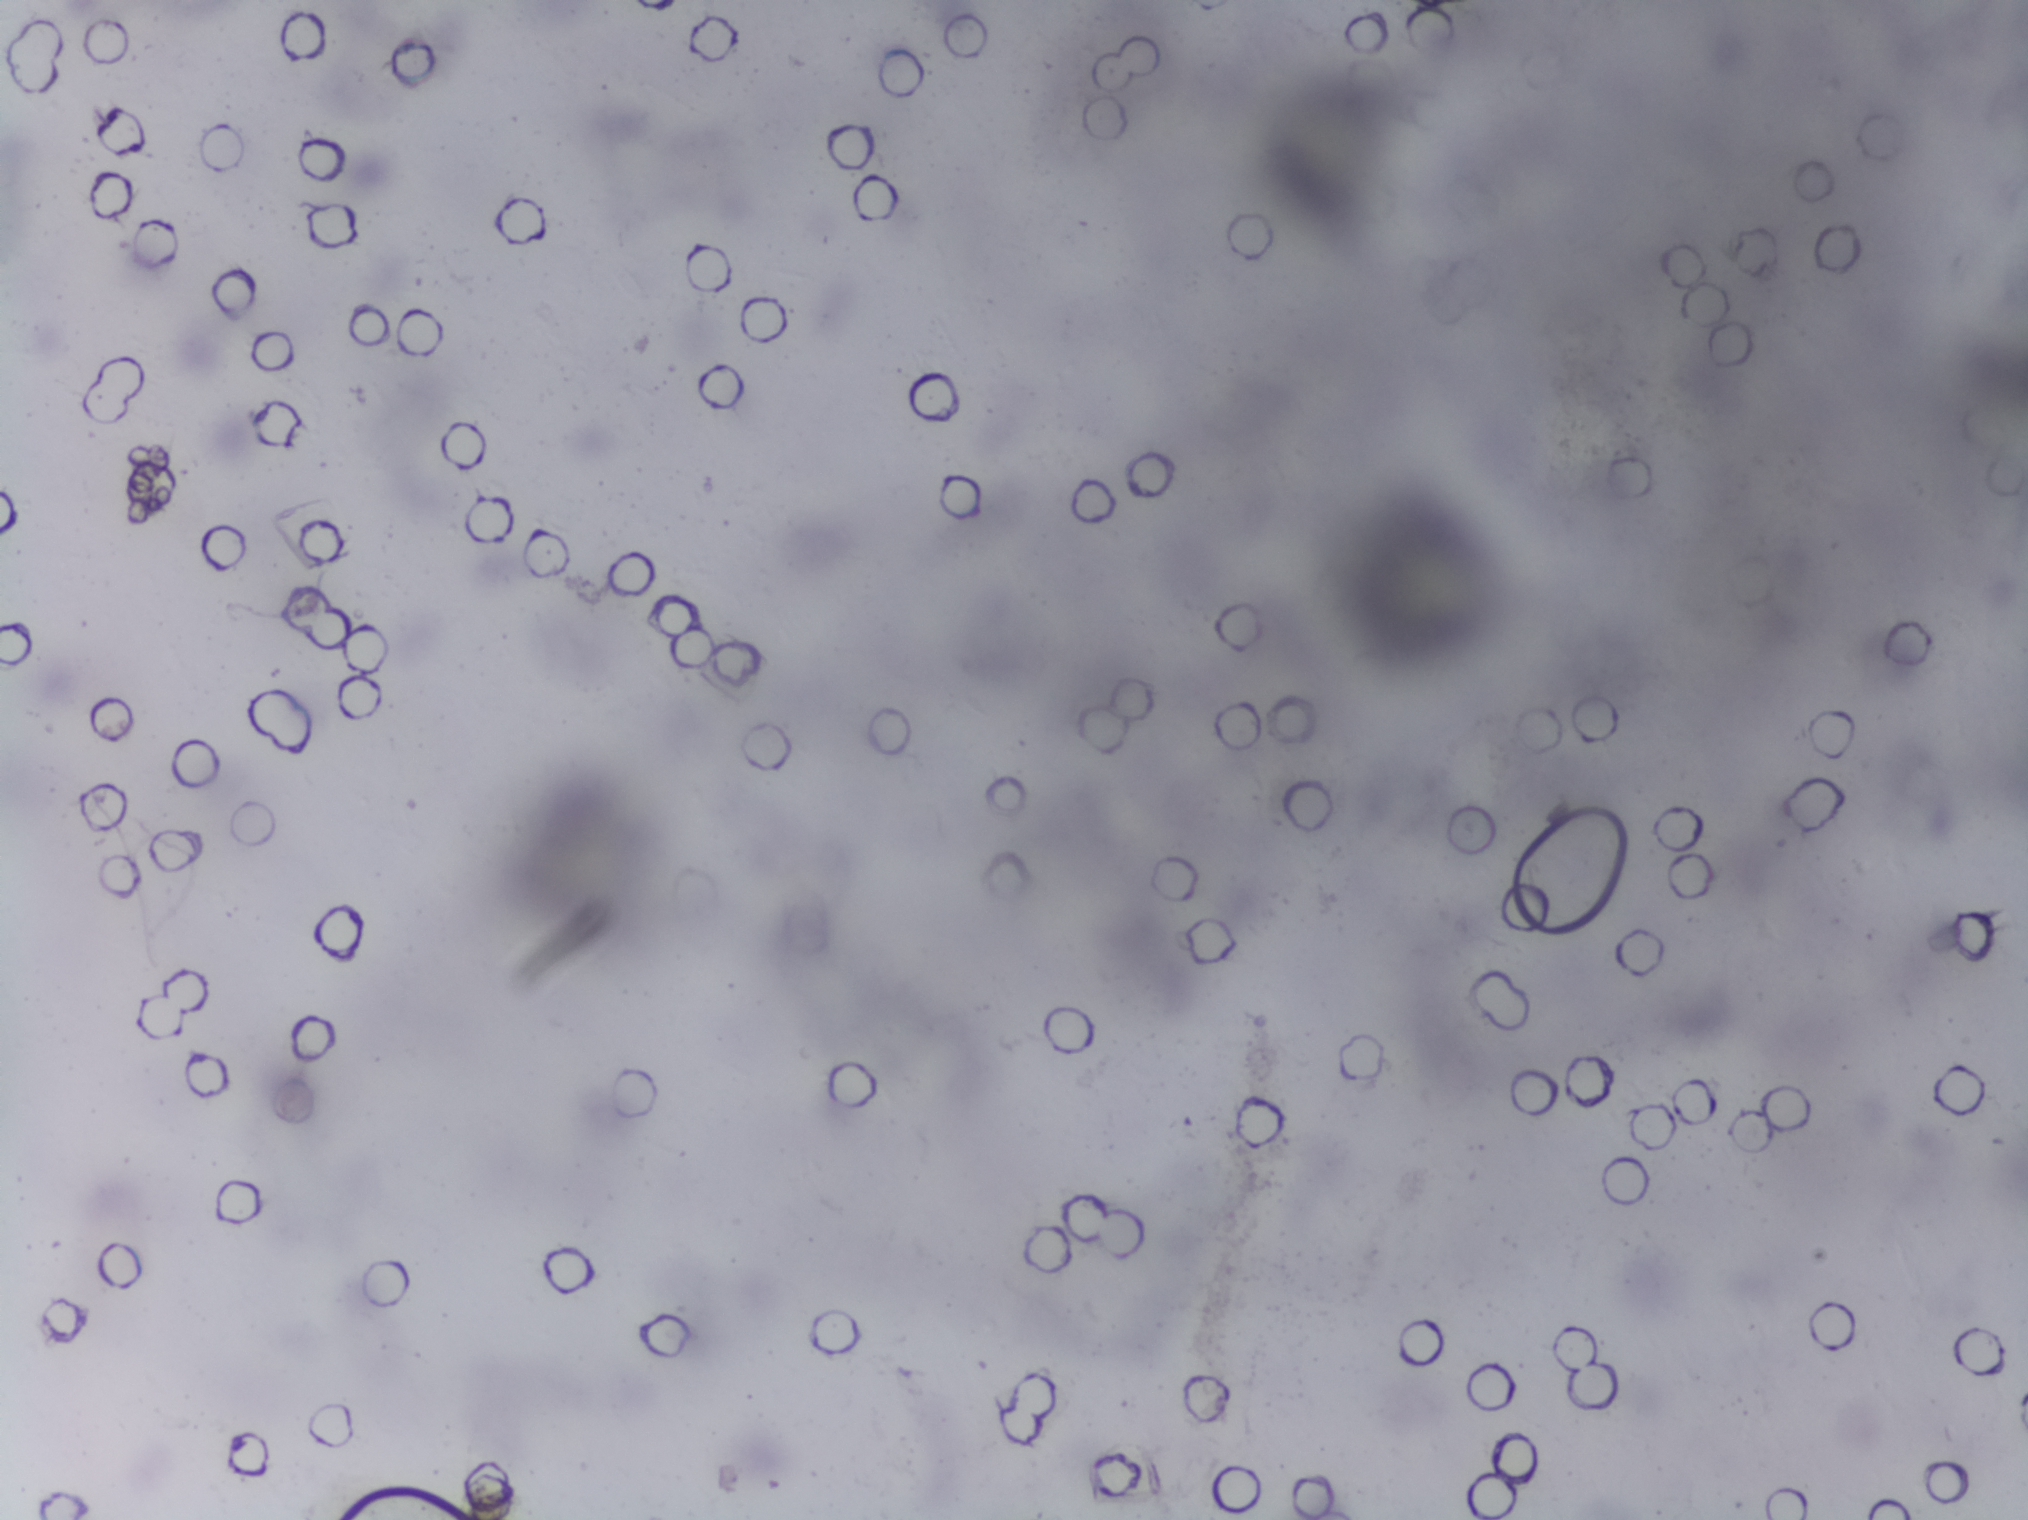
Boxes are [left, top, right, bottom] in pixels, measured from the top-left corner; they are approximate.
No area of this image was outlined as a Schistosoma egg.
Microscope photograph (4× objective) of a membrane that a urine sample was filtered through.